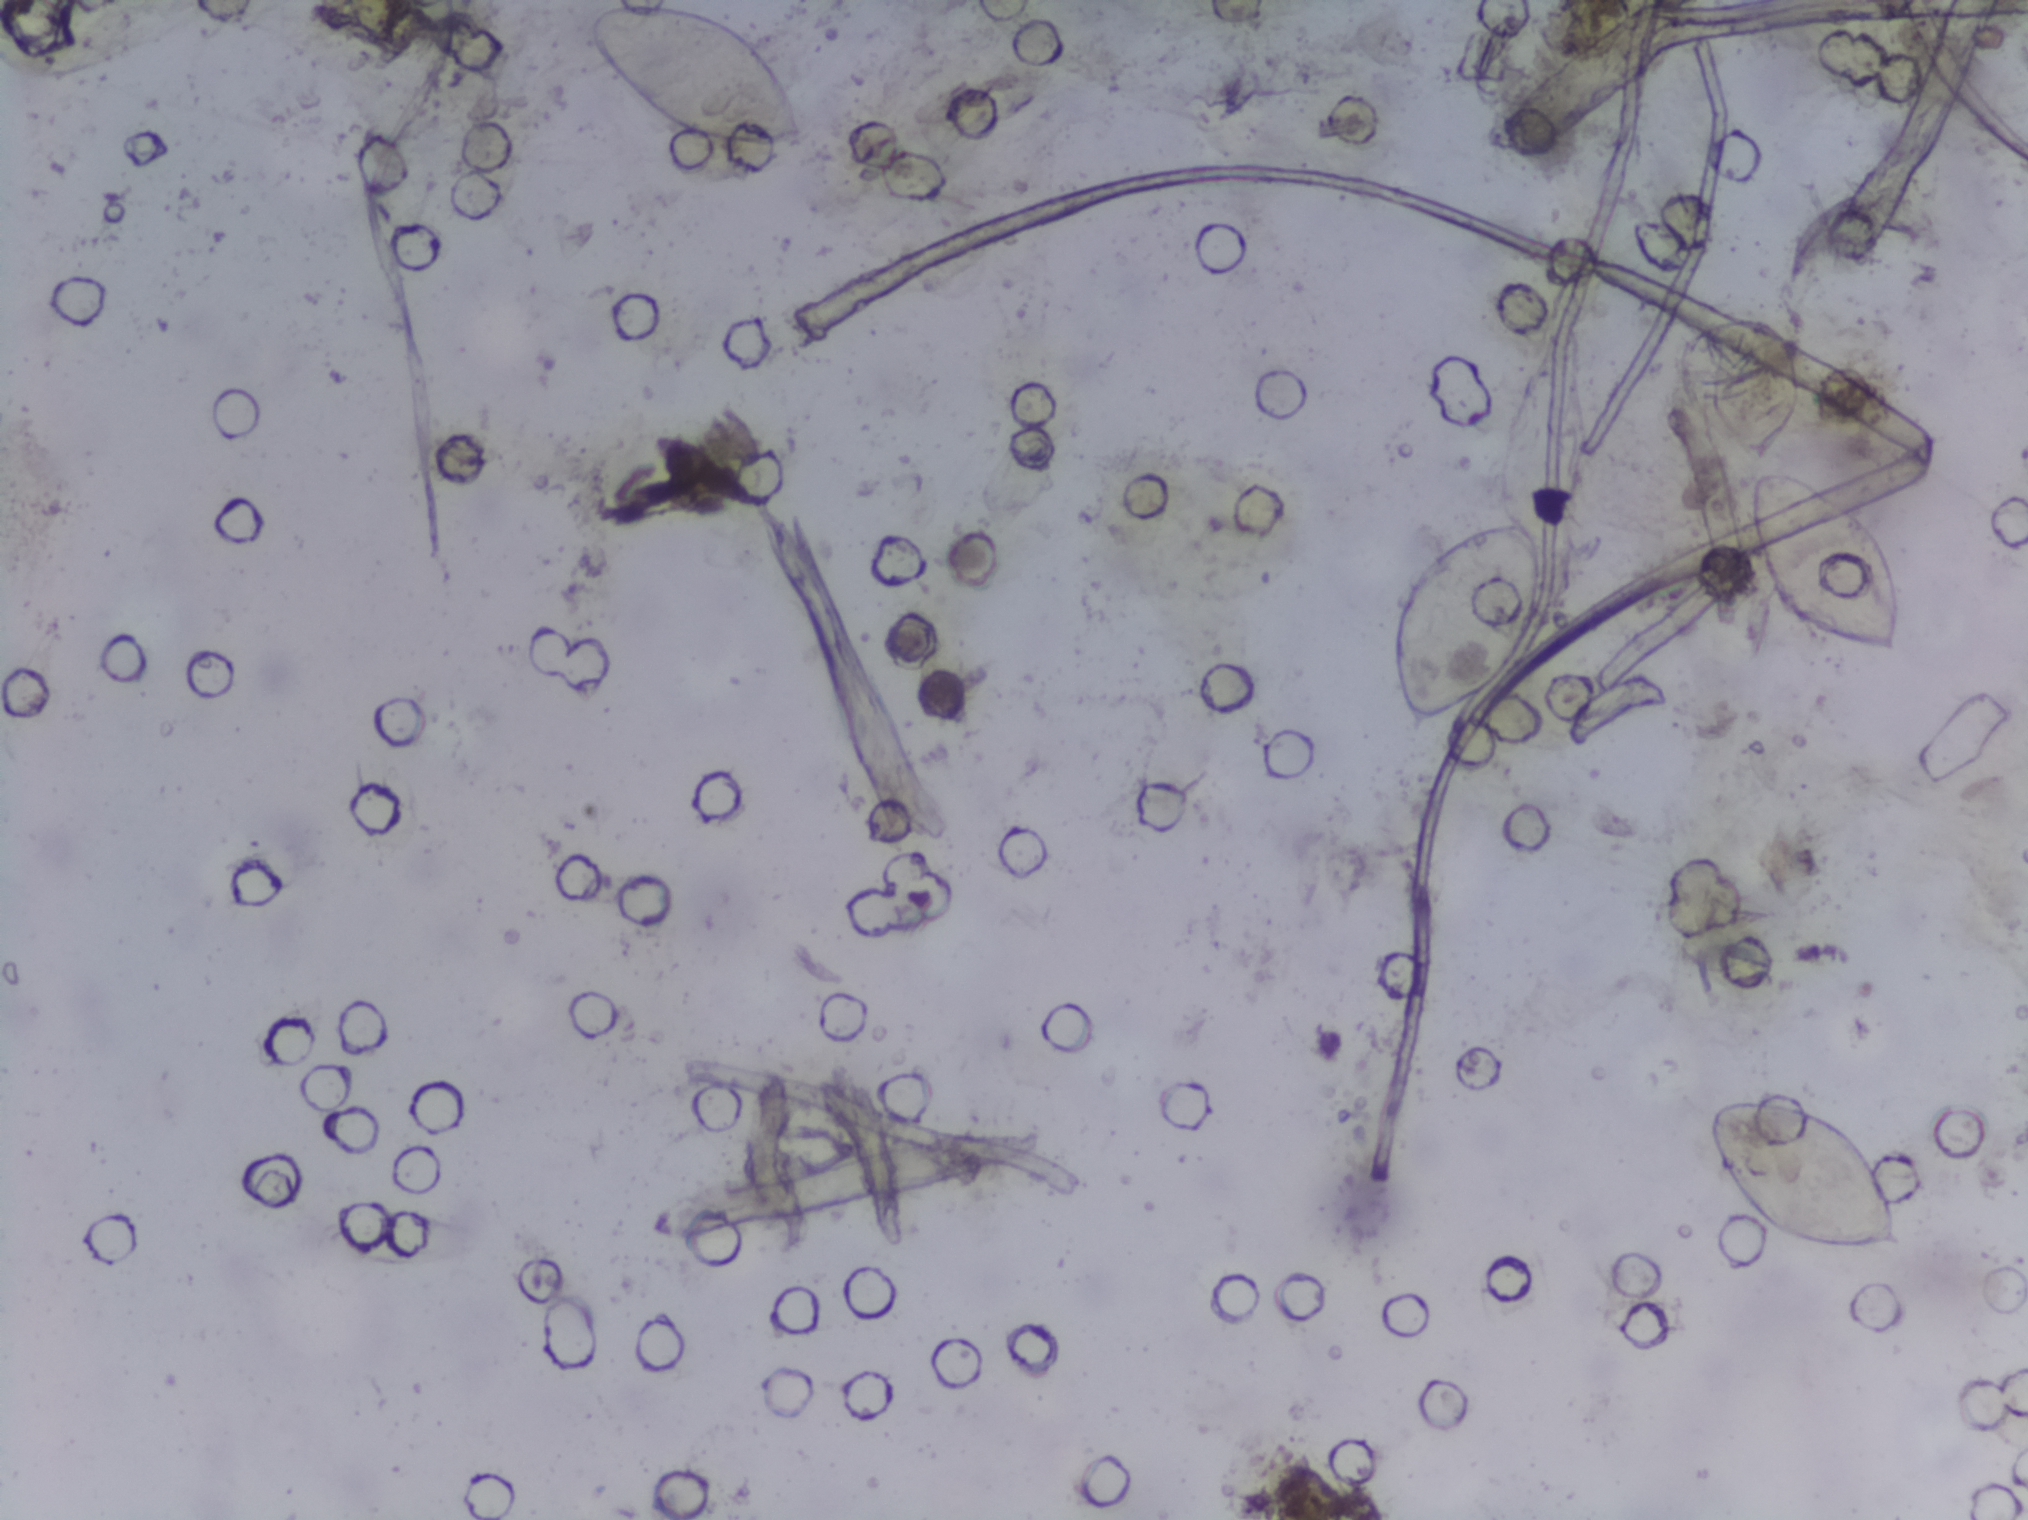
Photograph from an automated digital microscope: urine filter membrane, 4× objective. Field of view: about 1.5 mm wide and 1.1 mm high.
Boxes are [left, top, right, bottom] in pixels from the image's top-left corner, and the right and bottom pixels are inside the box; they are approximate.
{"schistosoma_egg_areas_xyxy_px": [[587, 4, 811, 153], [1380, 515, 1545, 739], [1703, 312, 1795, 461], [1705, 1095, 1910, 1251], [1745, 467, 1905, 661]]}
Eggs that touch can end up inside the same outlined area.